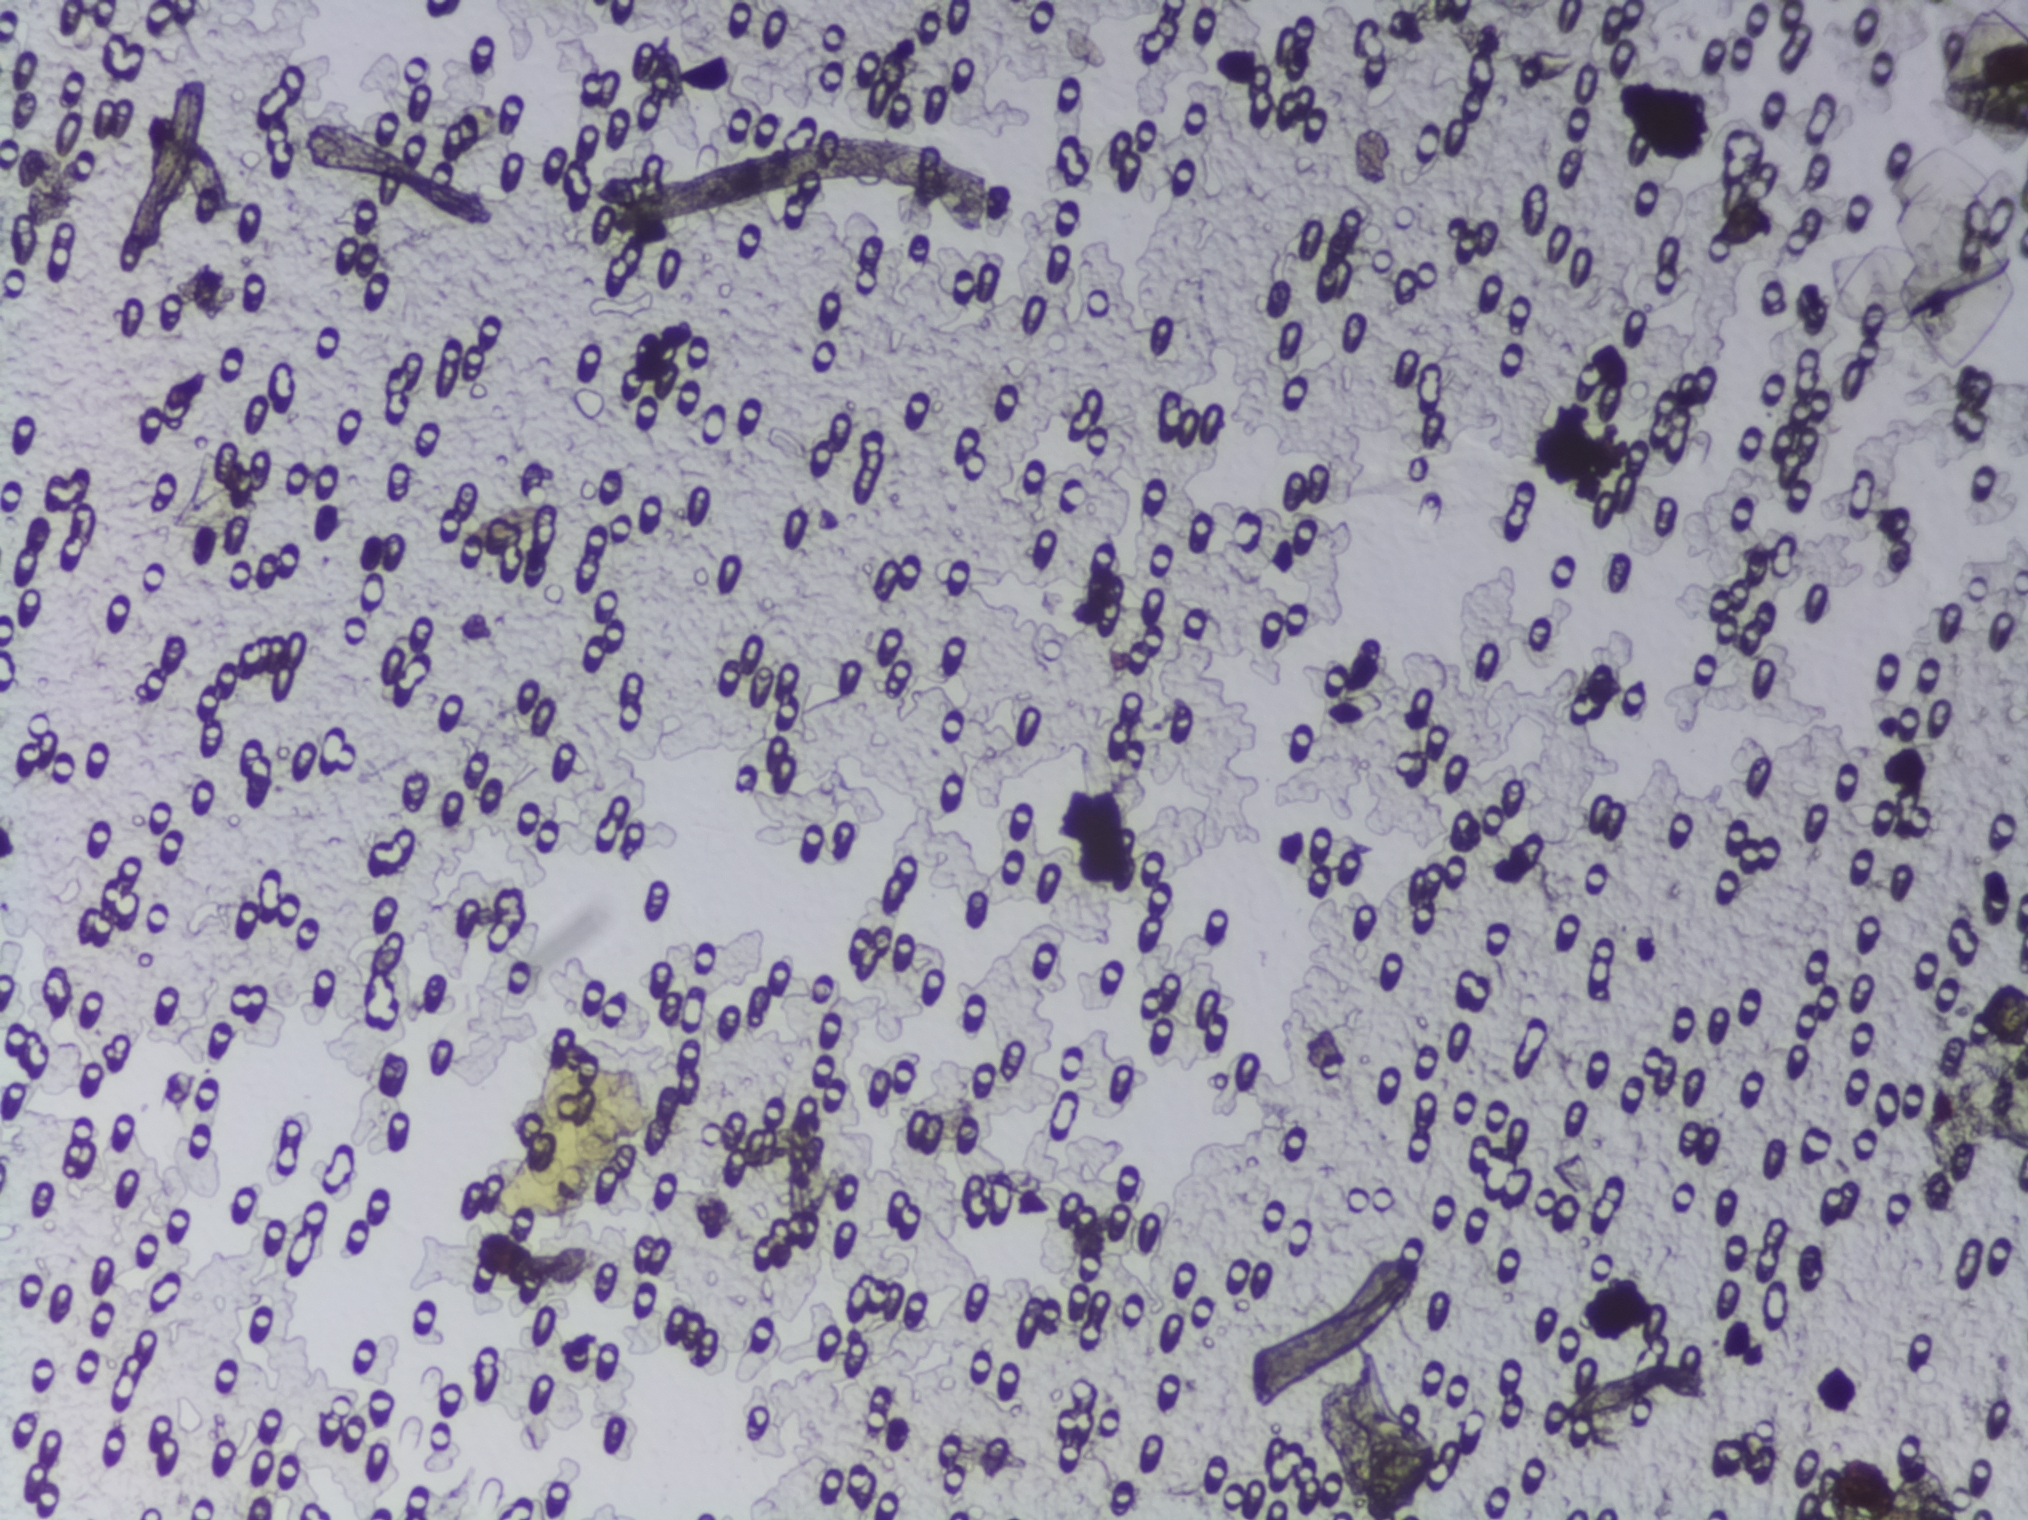
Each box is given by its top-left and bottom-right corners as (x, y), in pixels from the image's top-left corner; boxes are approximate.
The expert annotation outlines no Schistosoma egg in this image.
Photograph from an automated digital microscope: urine filter membrane, 4× objective. The field of view is about 1.5 mm × 1.1 mm.